Urine filtration membrane under a 4× objective, photographed by an automated digital microscope.
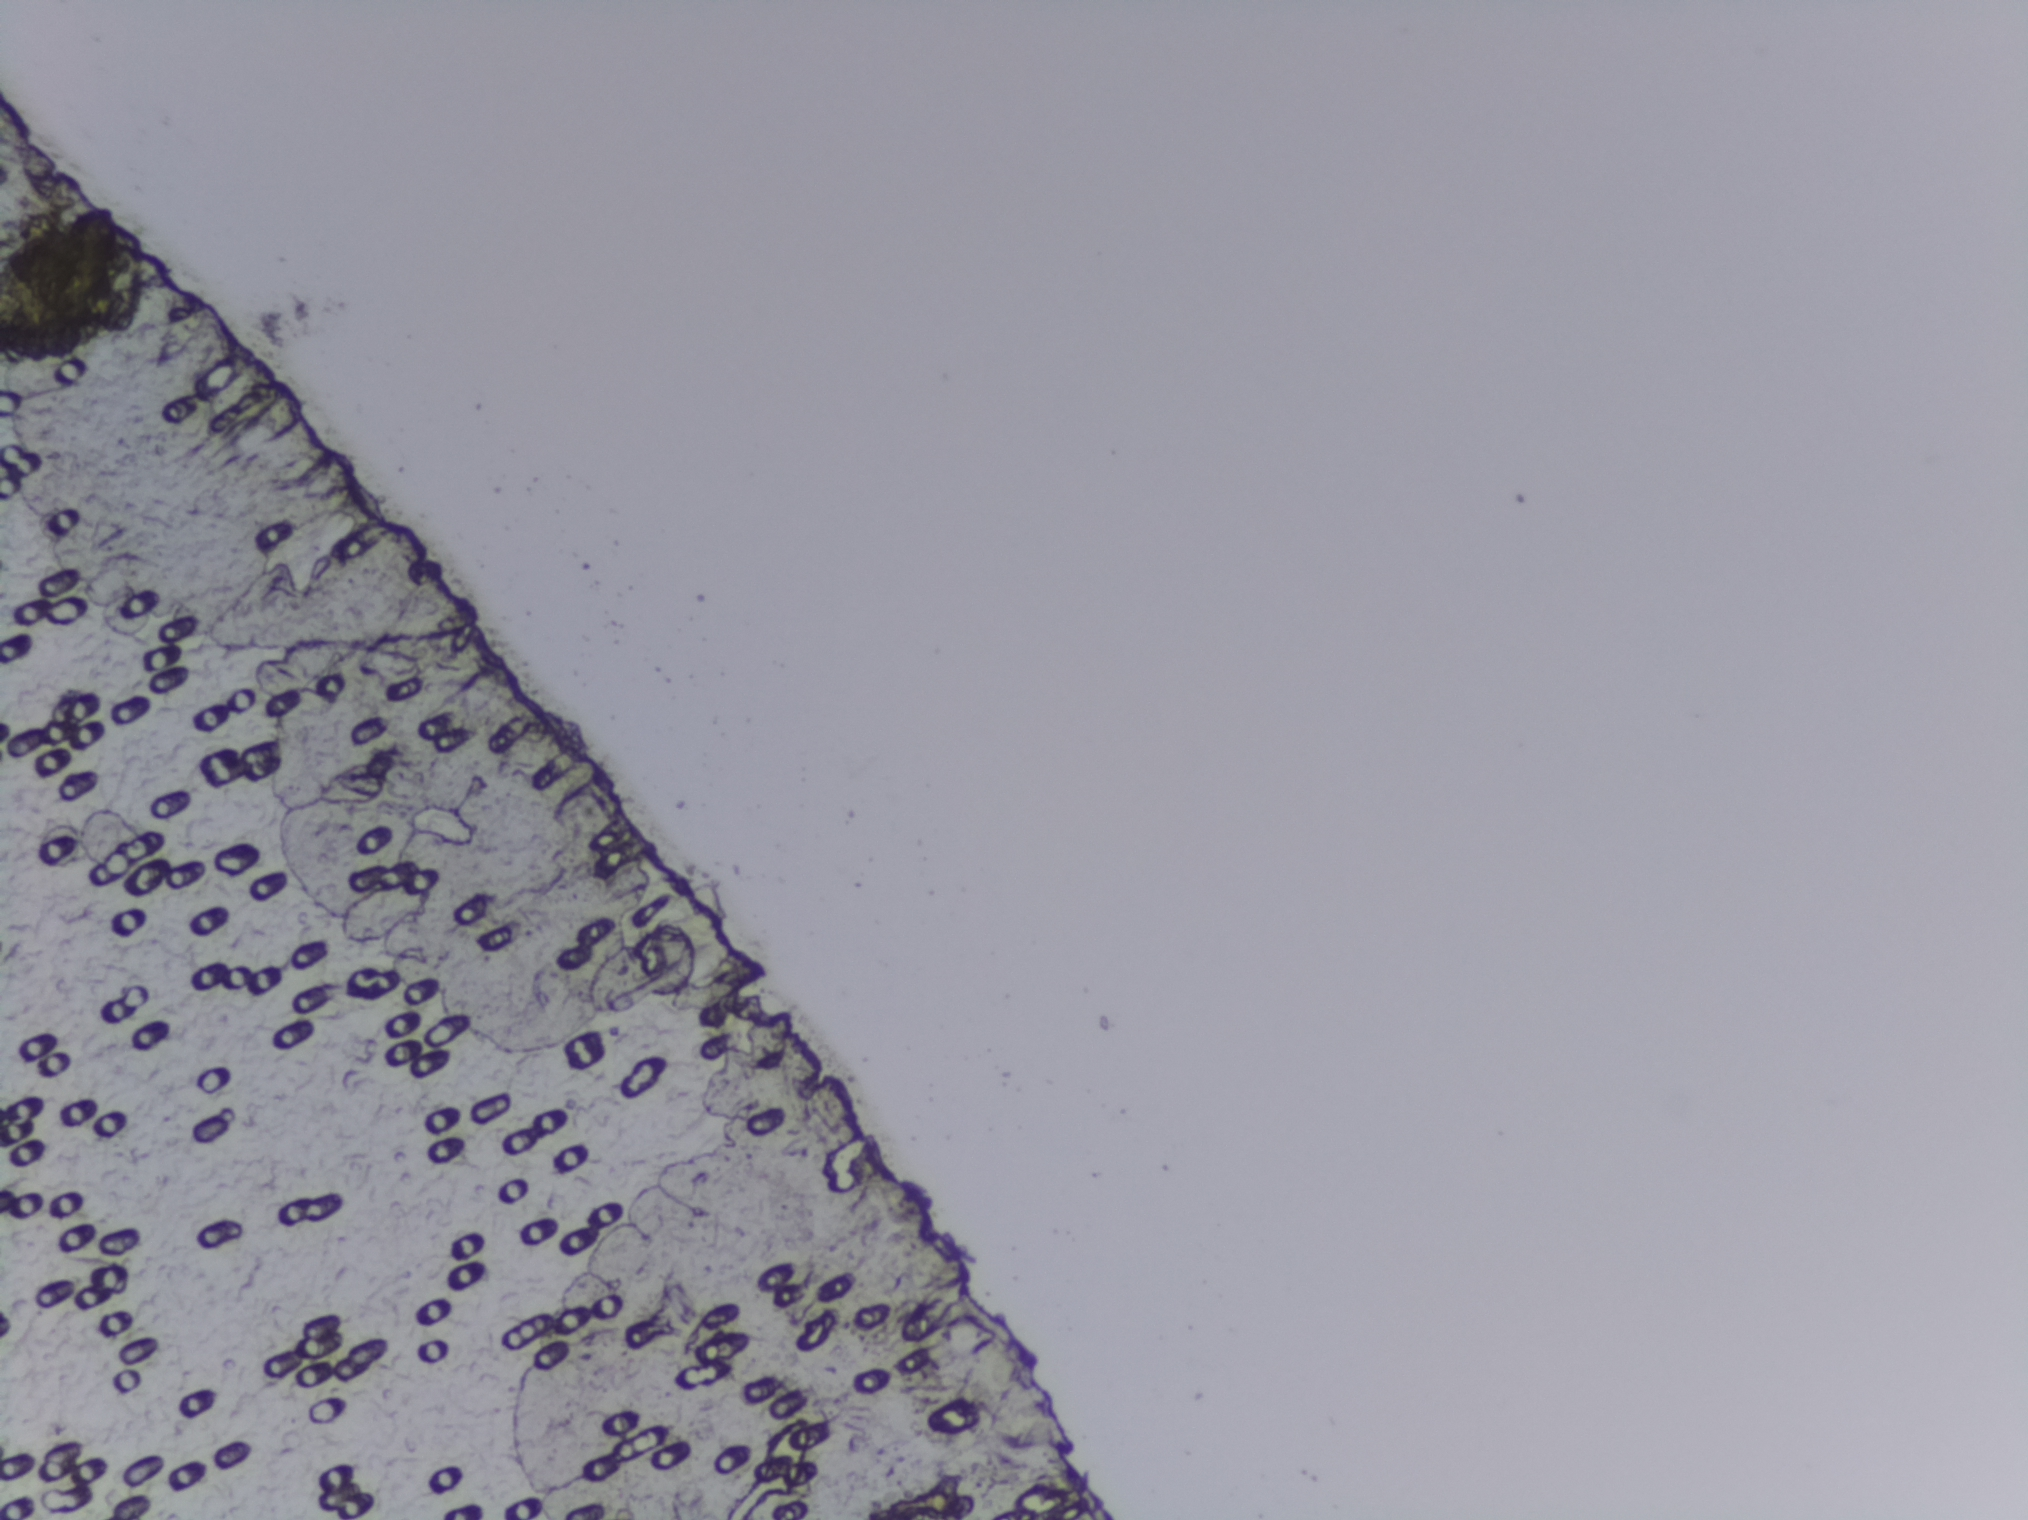
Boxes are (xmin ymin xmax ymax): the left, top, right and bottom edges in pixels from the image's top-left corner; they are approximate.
Schistosoma eggs: none outlined.